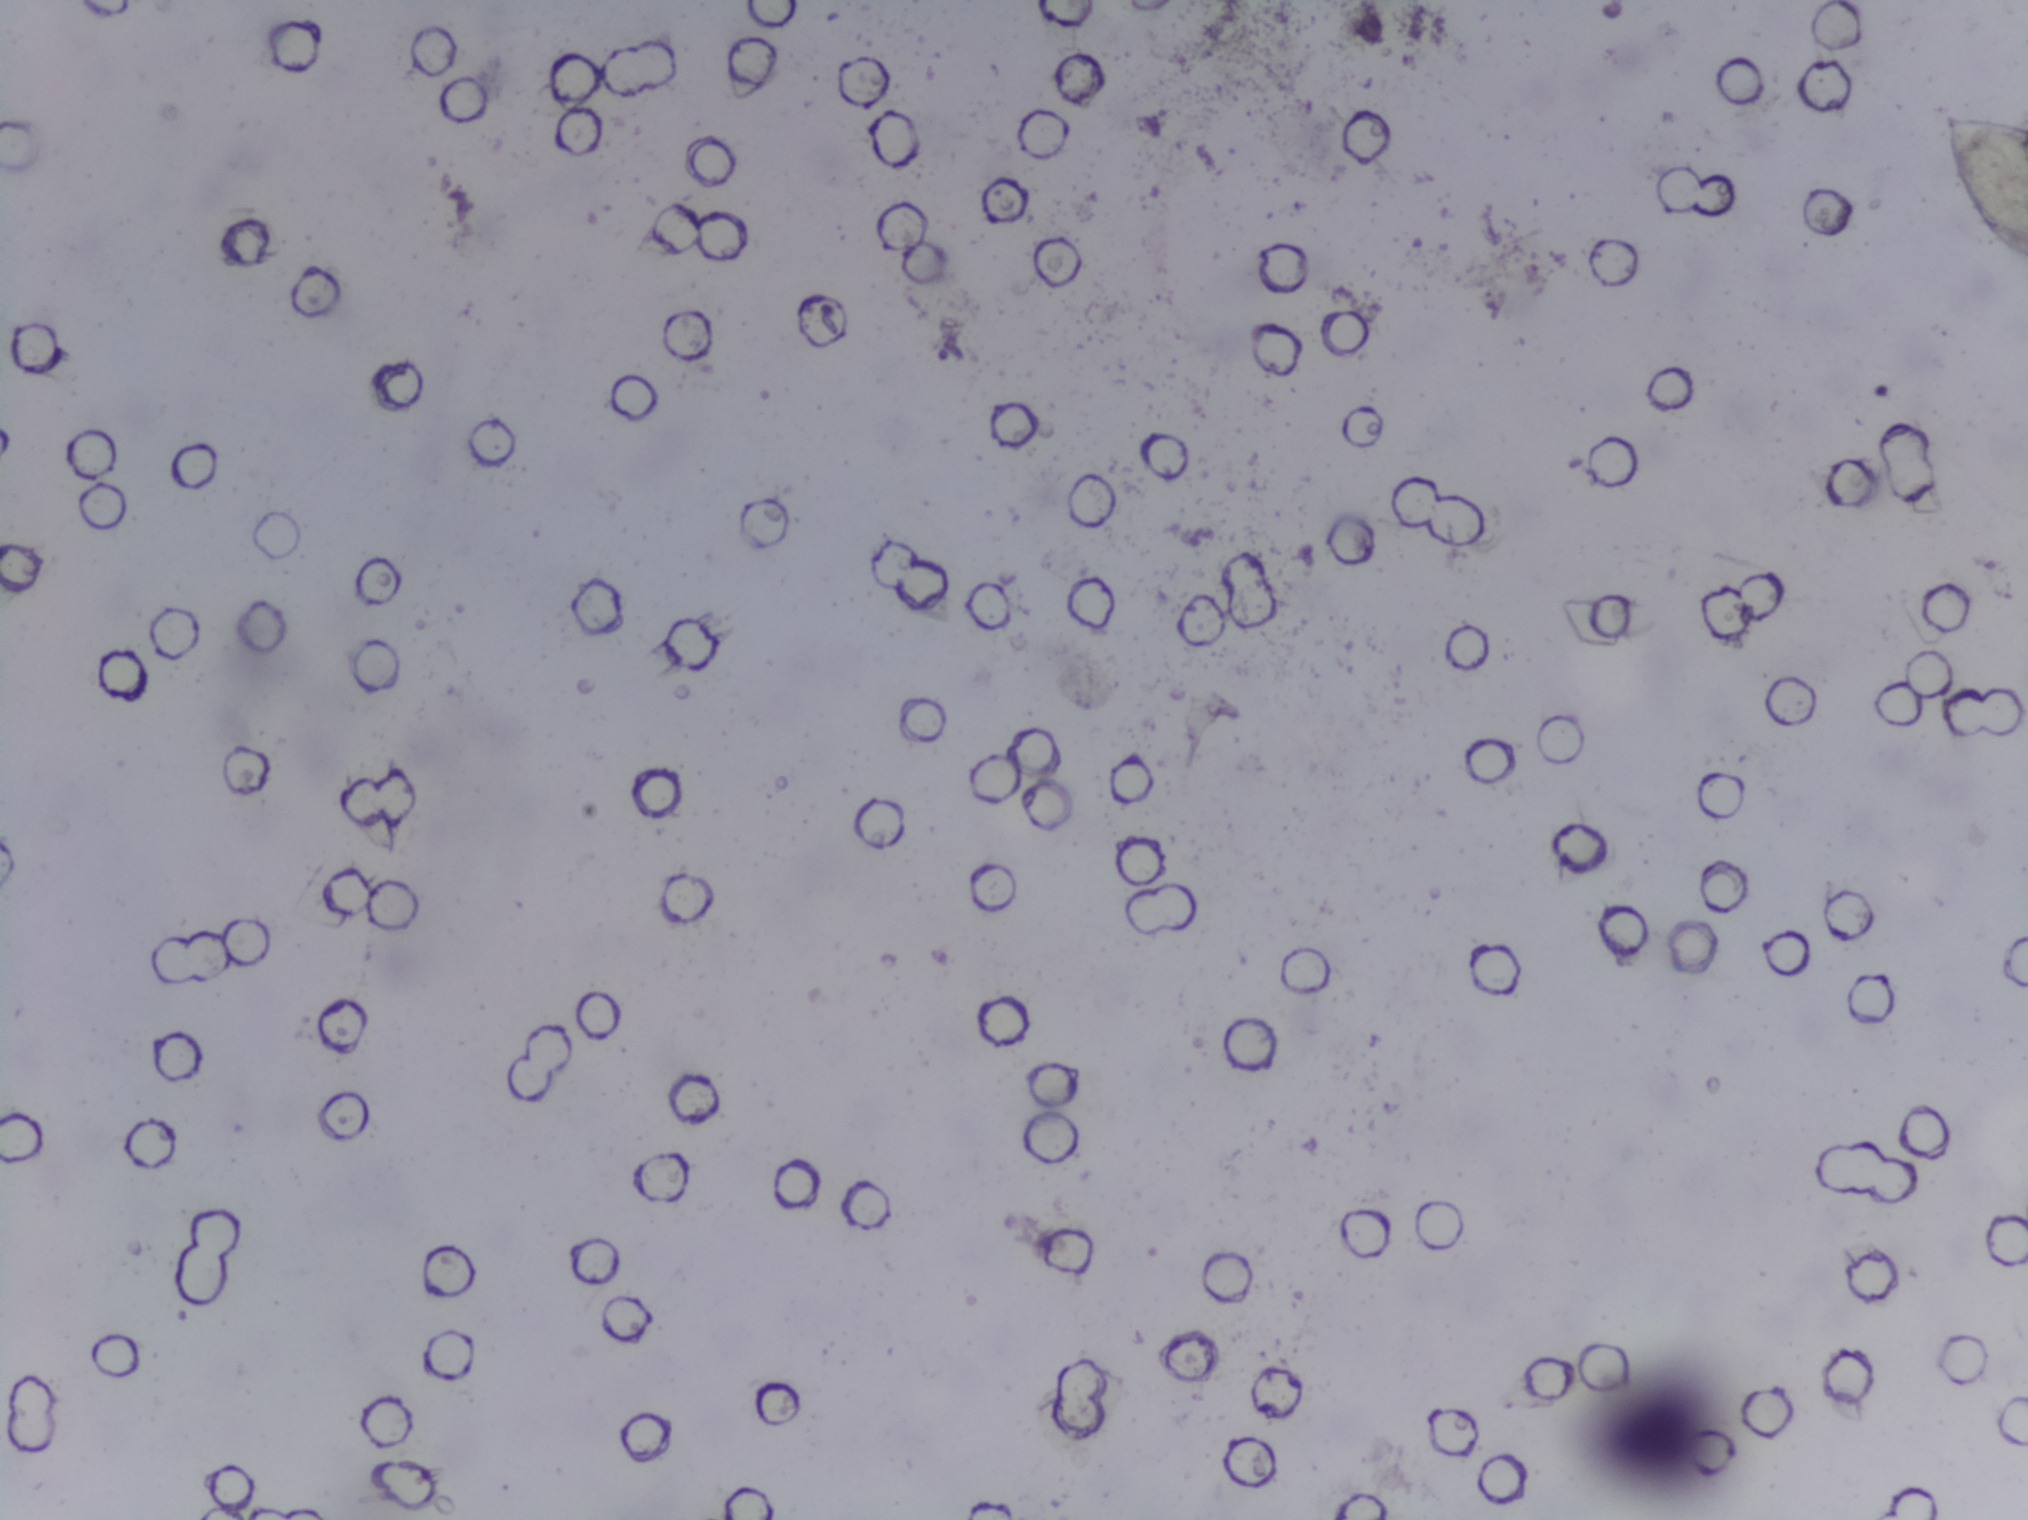
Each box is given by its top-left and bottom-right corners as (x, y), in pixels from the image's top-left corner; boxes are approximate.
The expert annotation outlines Schistosoma eggs at top-left (1935, 102), bottom-right (2027, 259) (reaching the right edge of the frame). About 0.4% of the image's pixels are marked (the marked pixels themselves, not the box around them). Eggs that touch can end up inside the same outlined area.
One field of view of a urine filter membrane, 4× objective, 2028 × 1520 pixels. Field of view: about 1.5 mm wide and 1.1 mm high.